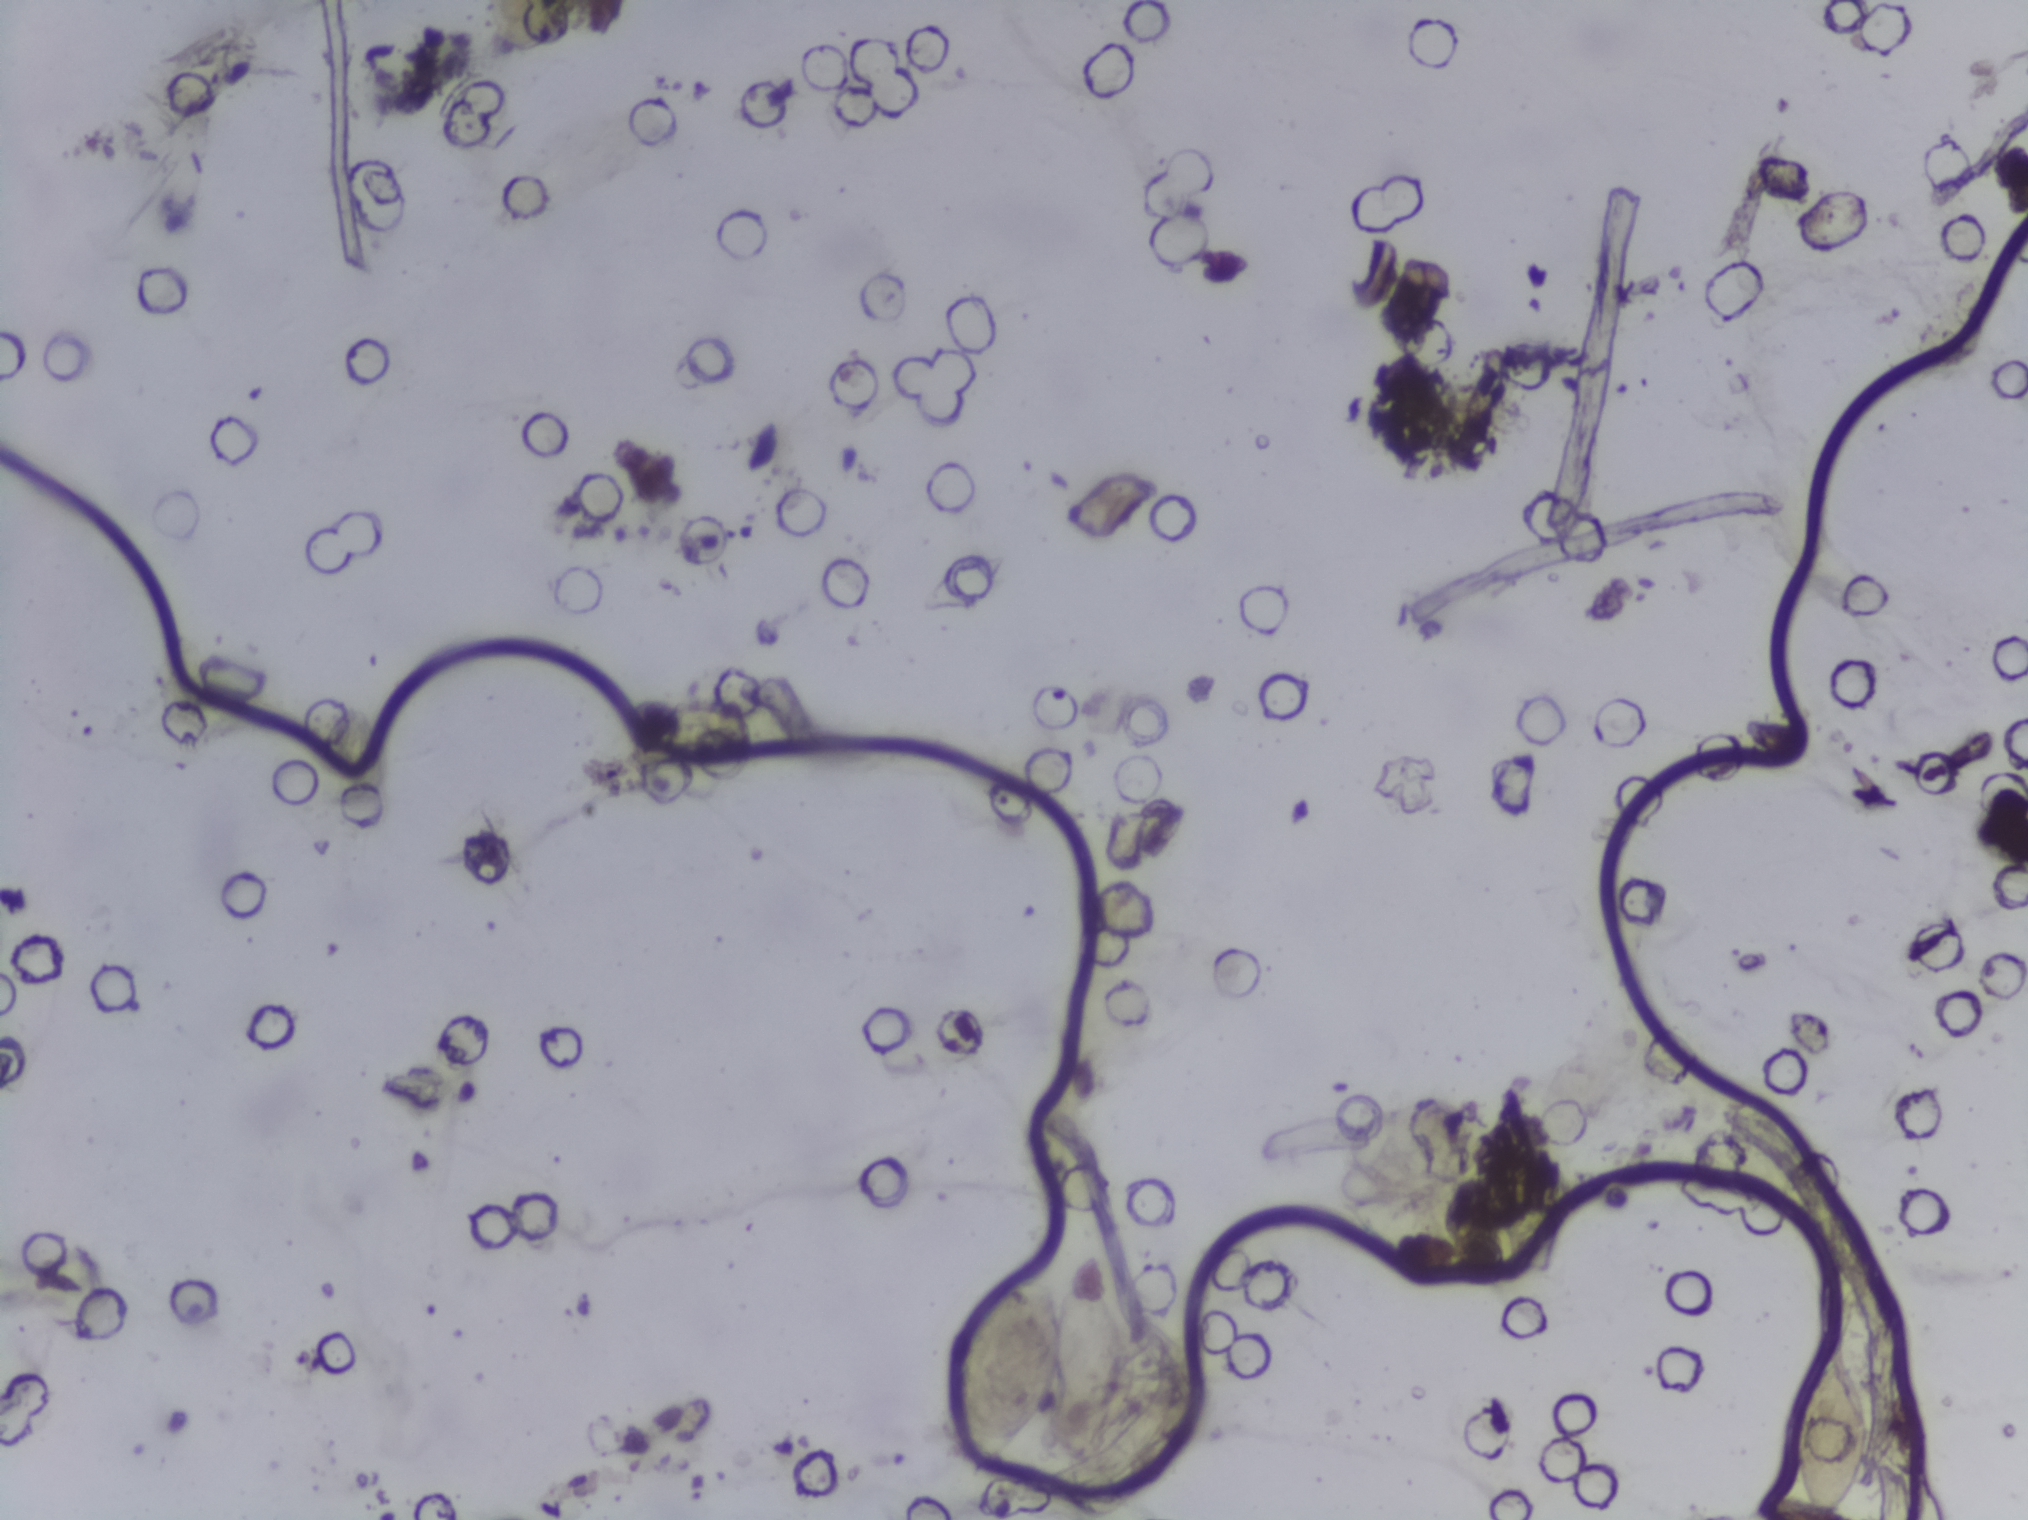
Microscope photograph (4× objective) of a membrane that a urine sample was filtered through.
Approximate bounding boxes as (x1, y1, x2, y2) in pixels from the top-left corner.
Schistosoma eggs are outlined in two areas of this image, listed from left to right: (957, 1276, 1132, 1463) and (1791, 1345, 1867, 1519) (reaching the bottom edge of the frame). The marked pixels themselves, not the boxes around them, cover about 1.1% of the image. Eggs that touch can end up inside the same outlined area. Any one outlined egg may, rarely, be S. mansoni rather than S. haematobium.